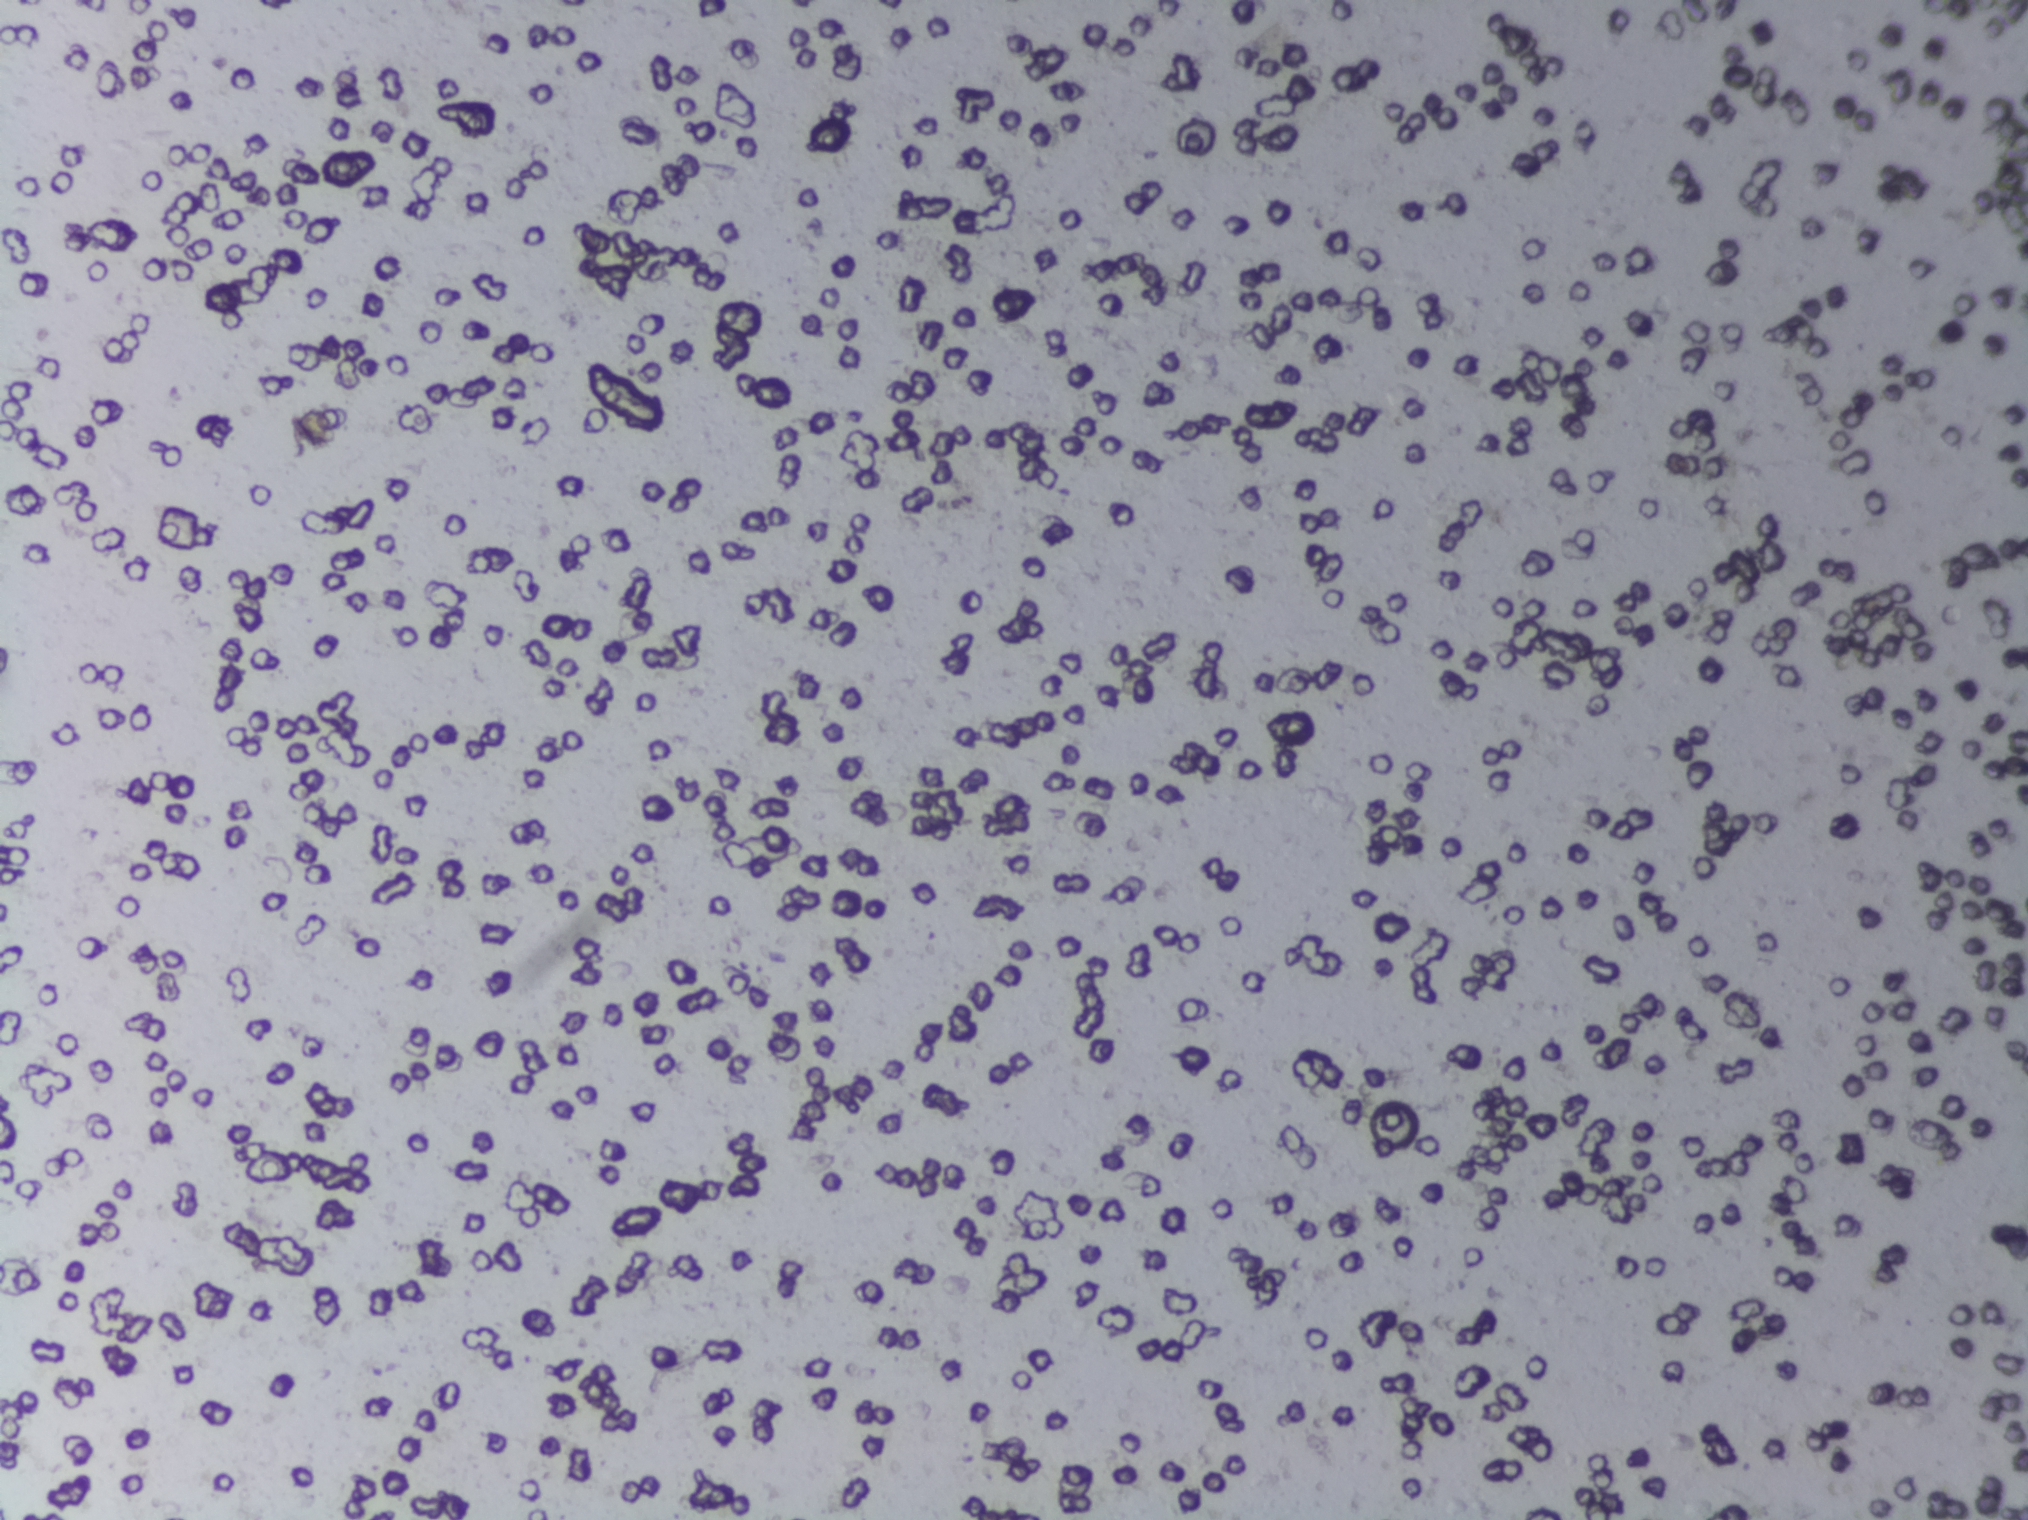
Microscope photograph (4× objective) of a membrane that a urine sample was filtered through.
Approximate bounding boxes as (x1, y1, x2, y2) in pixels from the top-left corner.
No Schistosoma egg is outlined in this image's expert annotation.